Urine filtration membrane under a 4× objective, photographed by an automated digital microscope. Field of view: about 1.5 mm wide and 1.1 mm high.
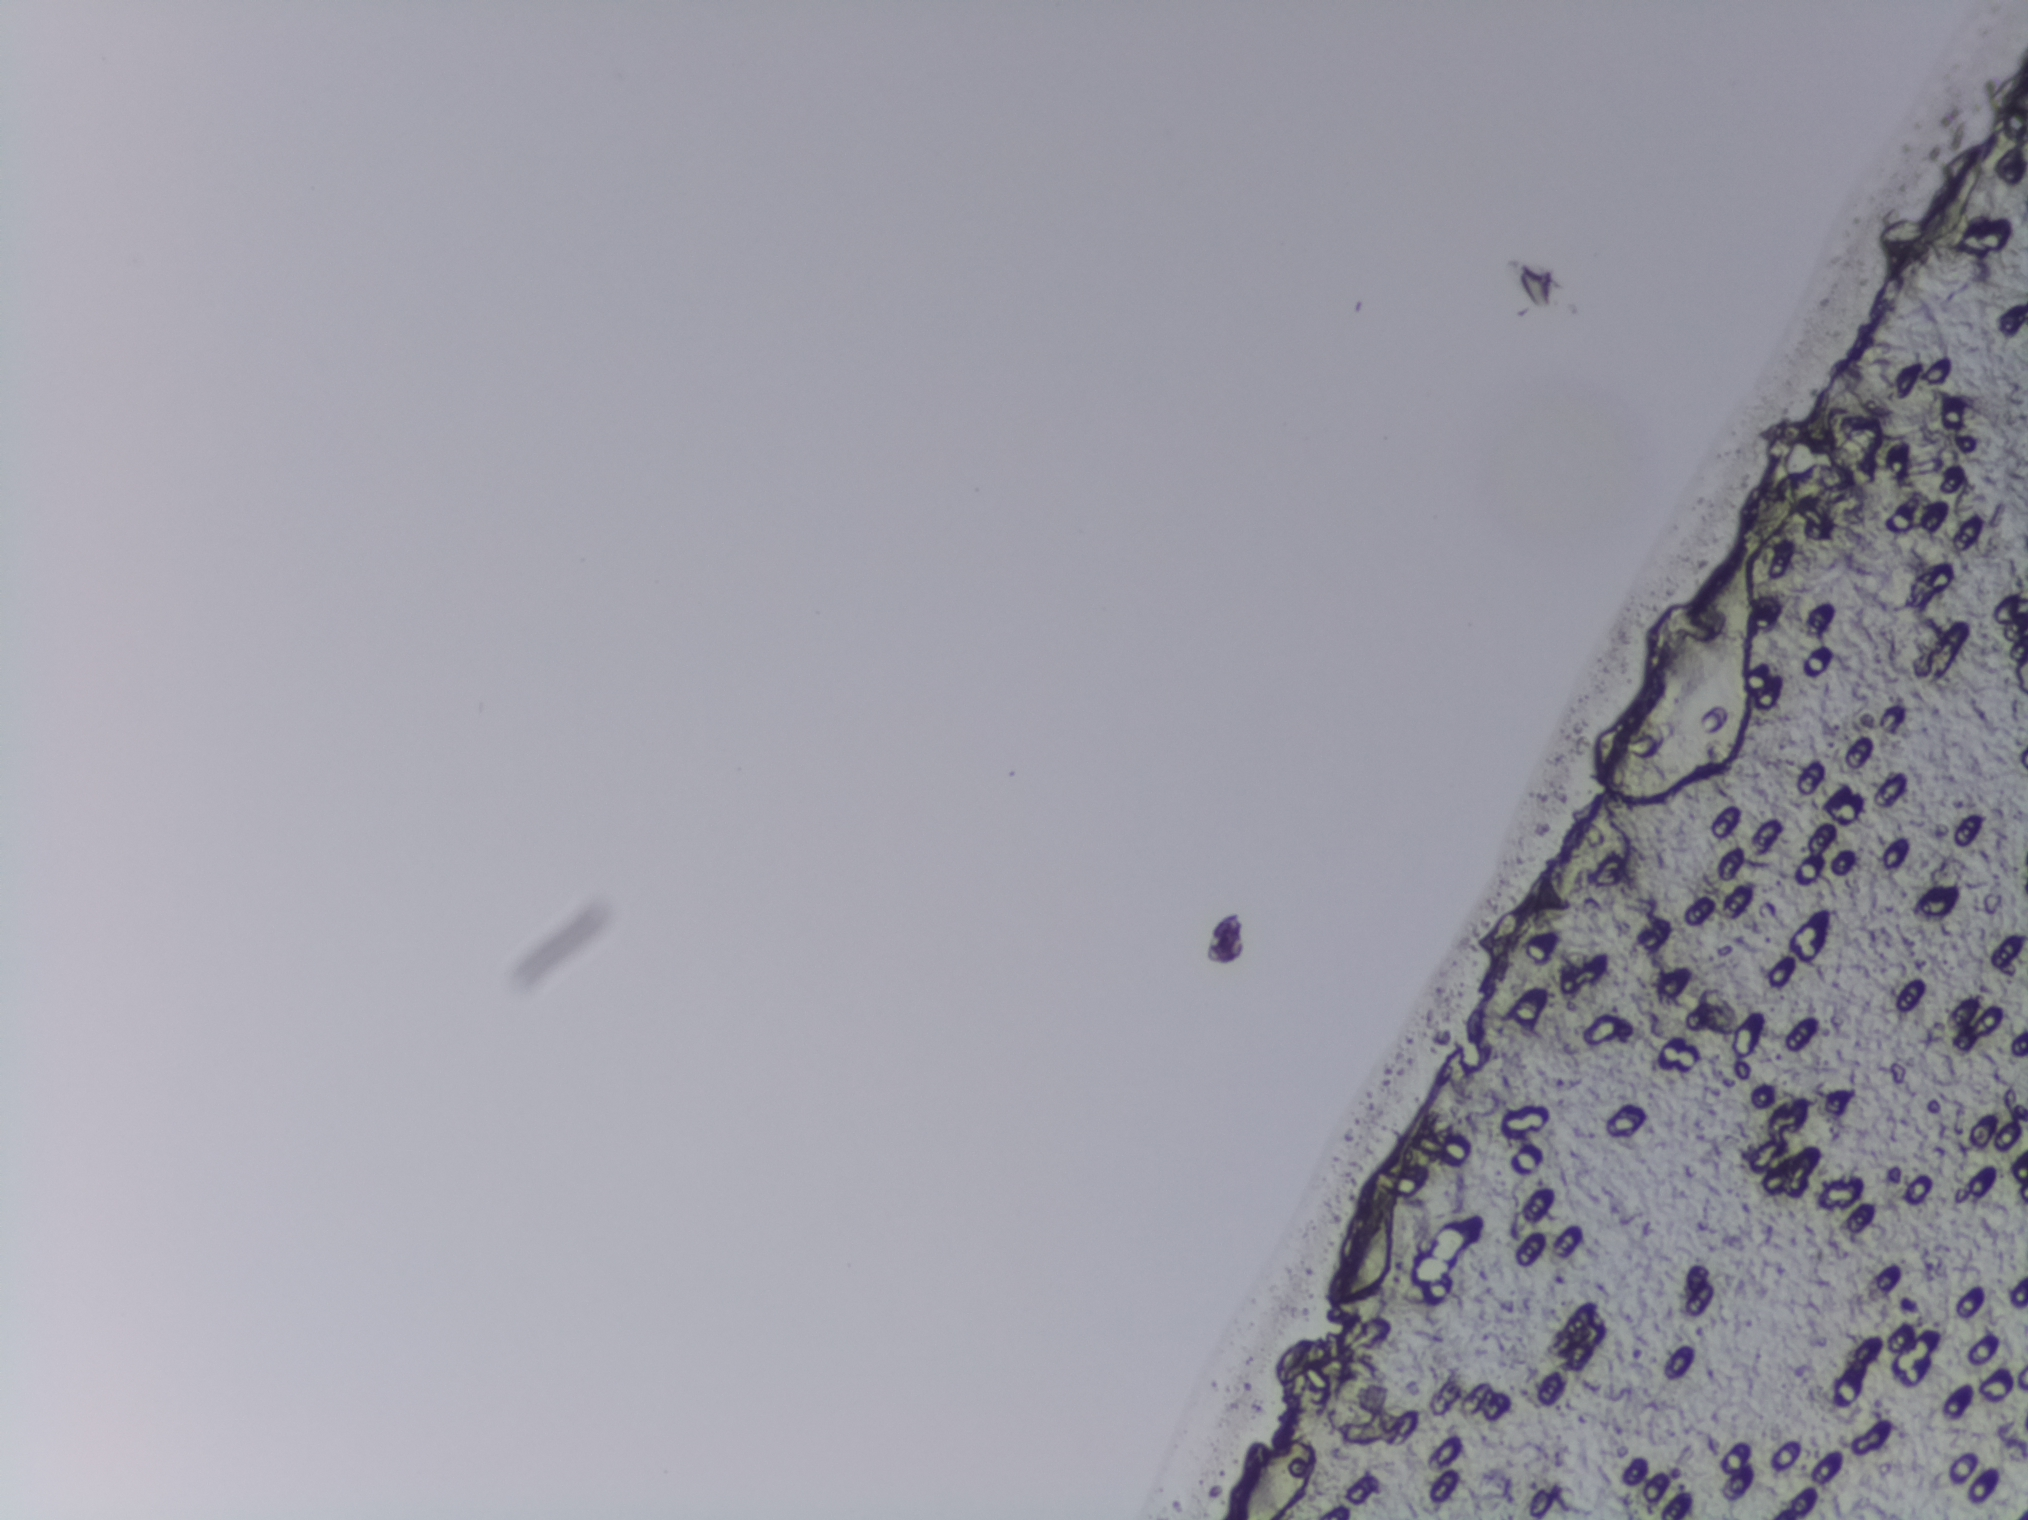
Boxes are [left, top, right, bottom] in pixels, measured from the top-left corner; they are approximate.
Schistosoma eggs: none outlined.